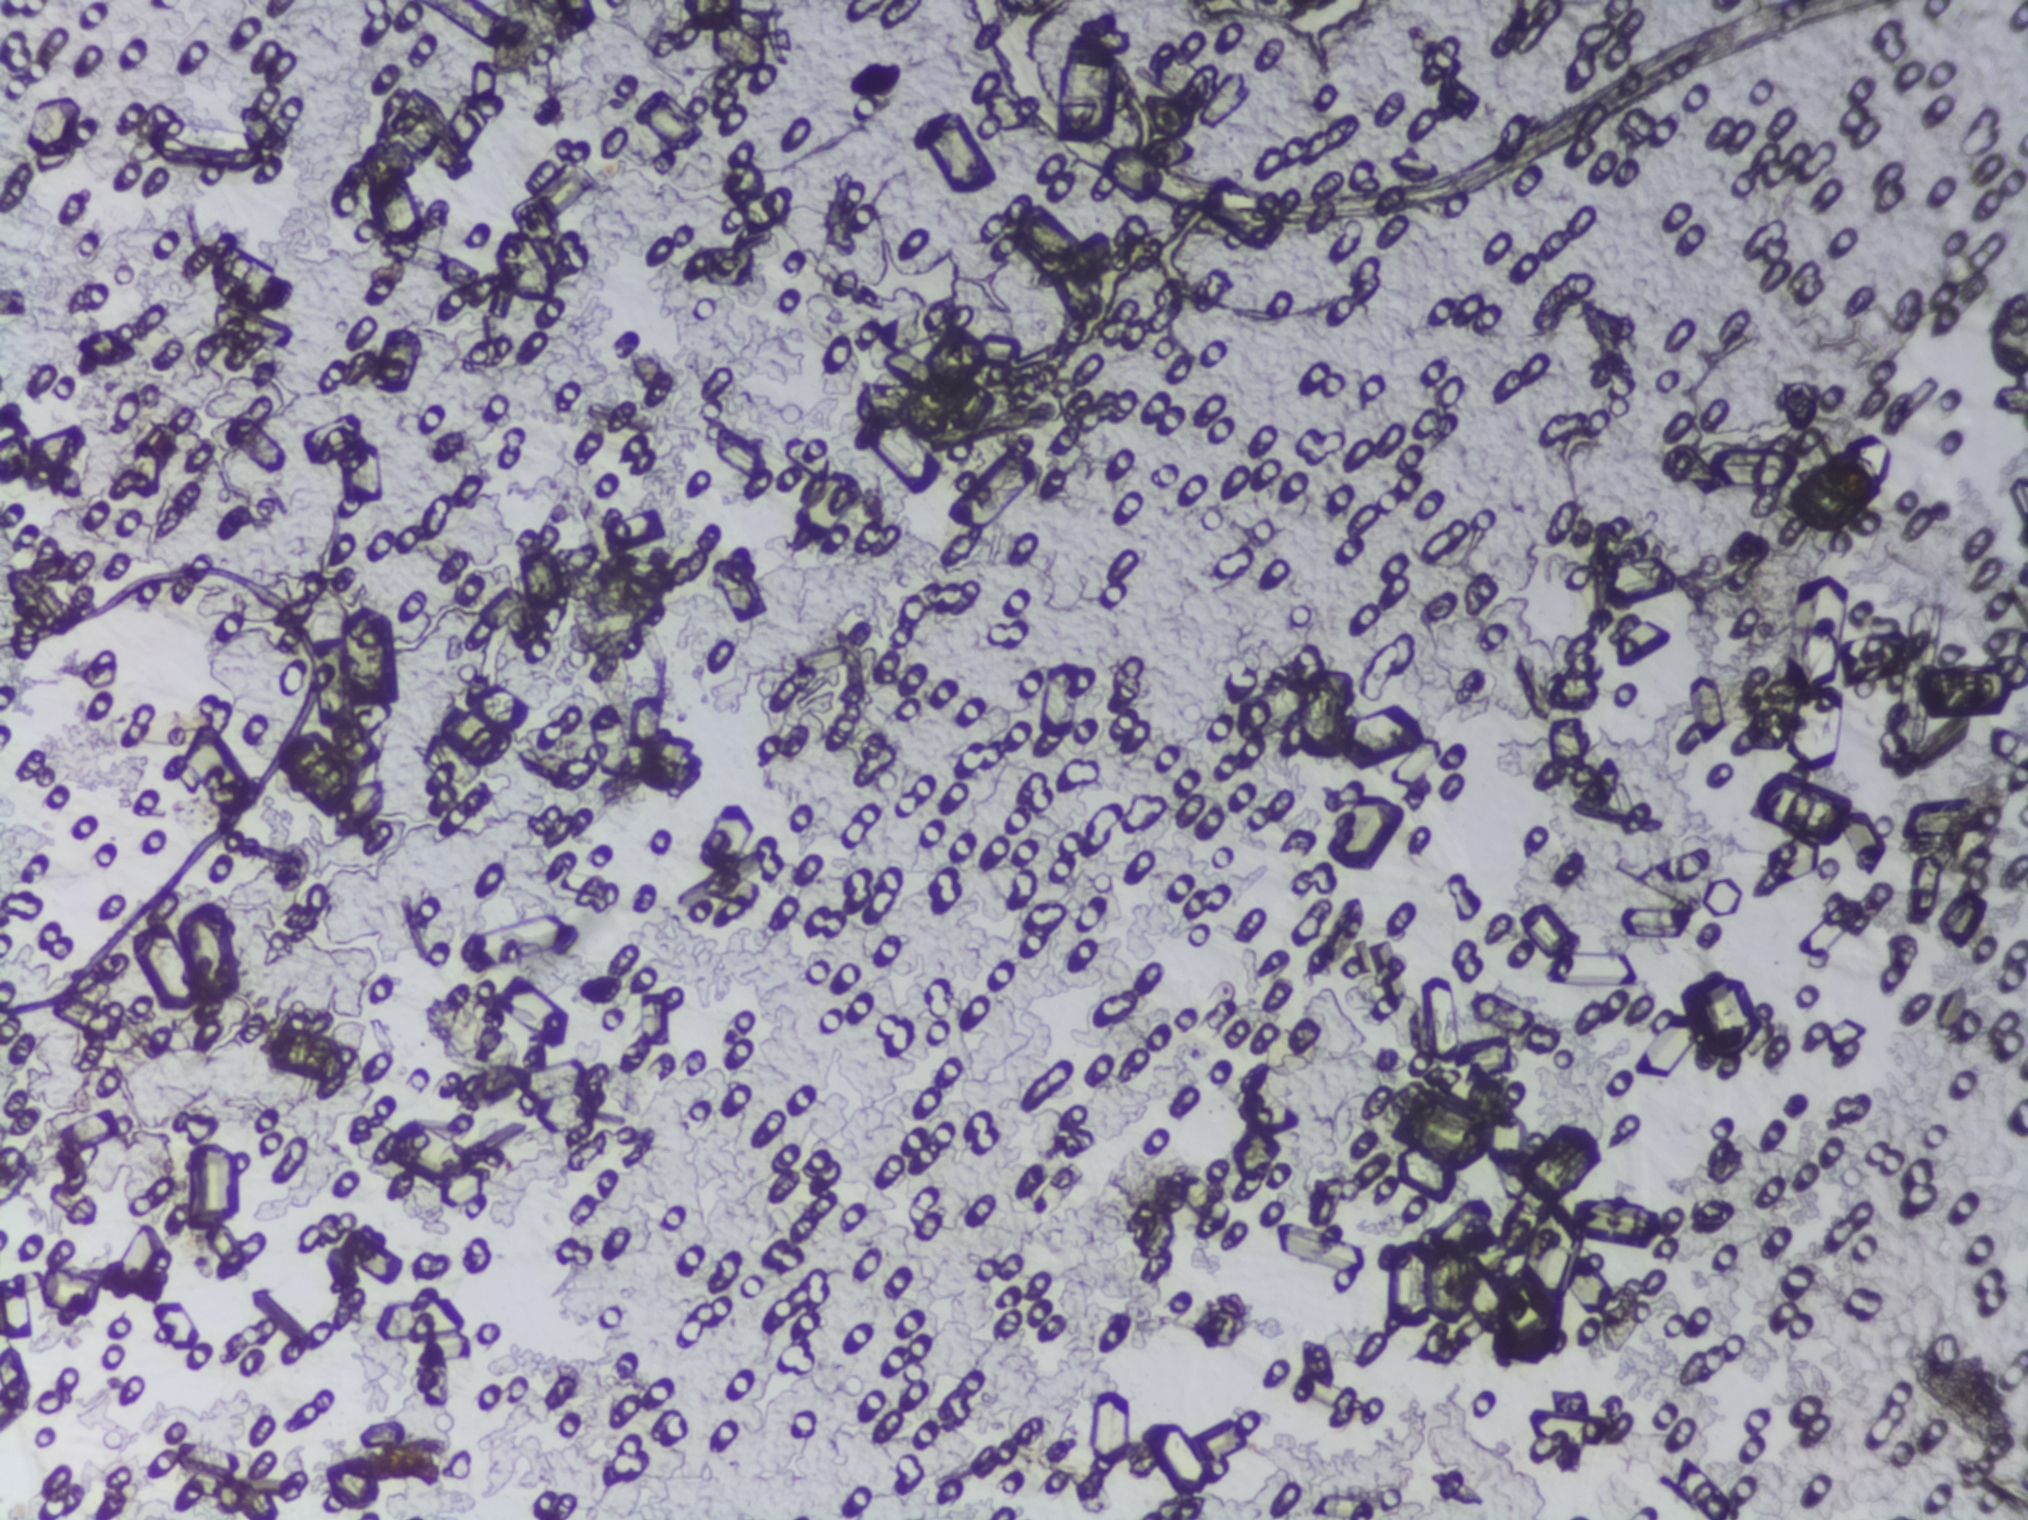
Photograph from an automated digital microscope: urine filter membrane, 4× objective.
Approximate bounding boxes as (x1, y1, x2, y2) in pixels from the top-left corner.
Schistosoma eggs, outlined areas: (485, 0, 571, 90) (reaching the top edge of the frame); (1897, 1337, 2019, 1440). About 0.4% of the image's pixels are marked (the marked pixels themselves, not the boxes around them). Eggs that touch can end up inside the same outlined area.